Photomicrograph of a urine filtration membrane, 4× objective.
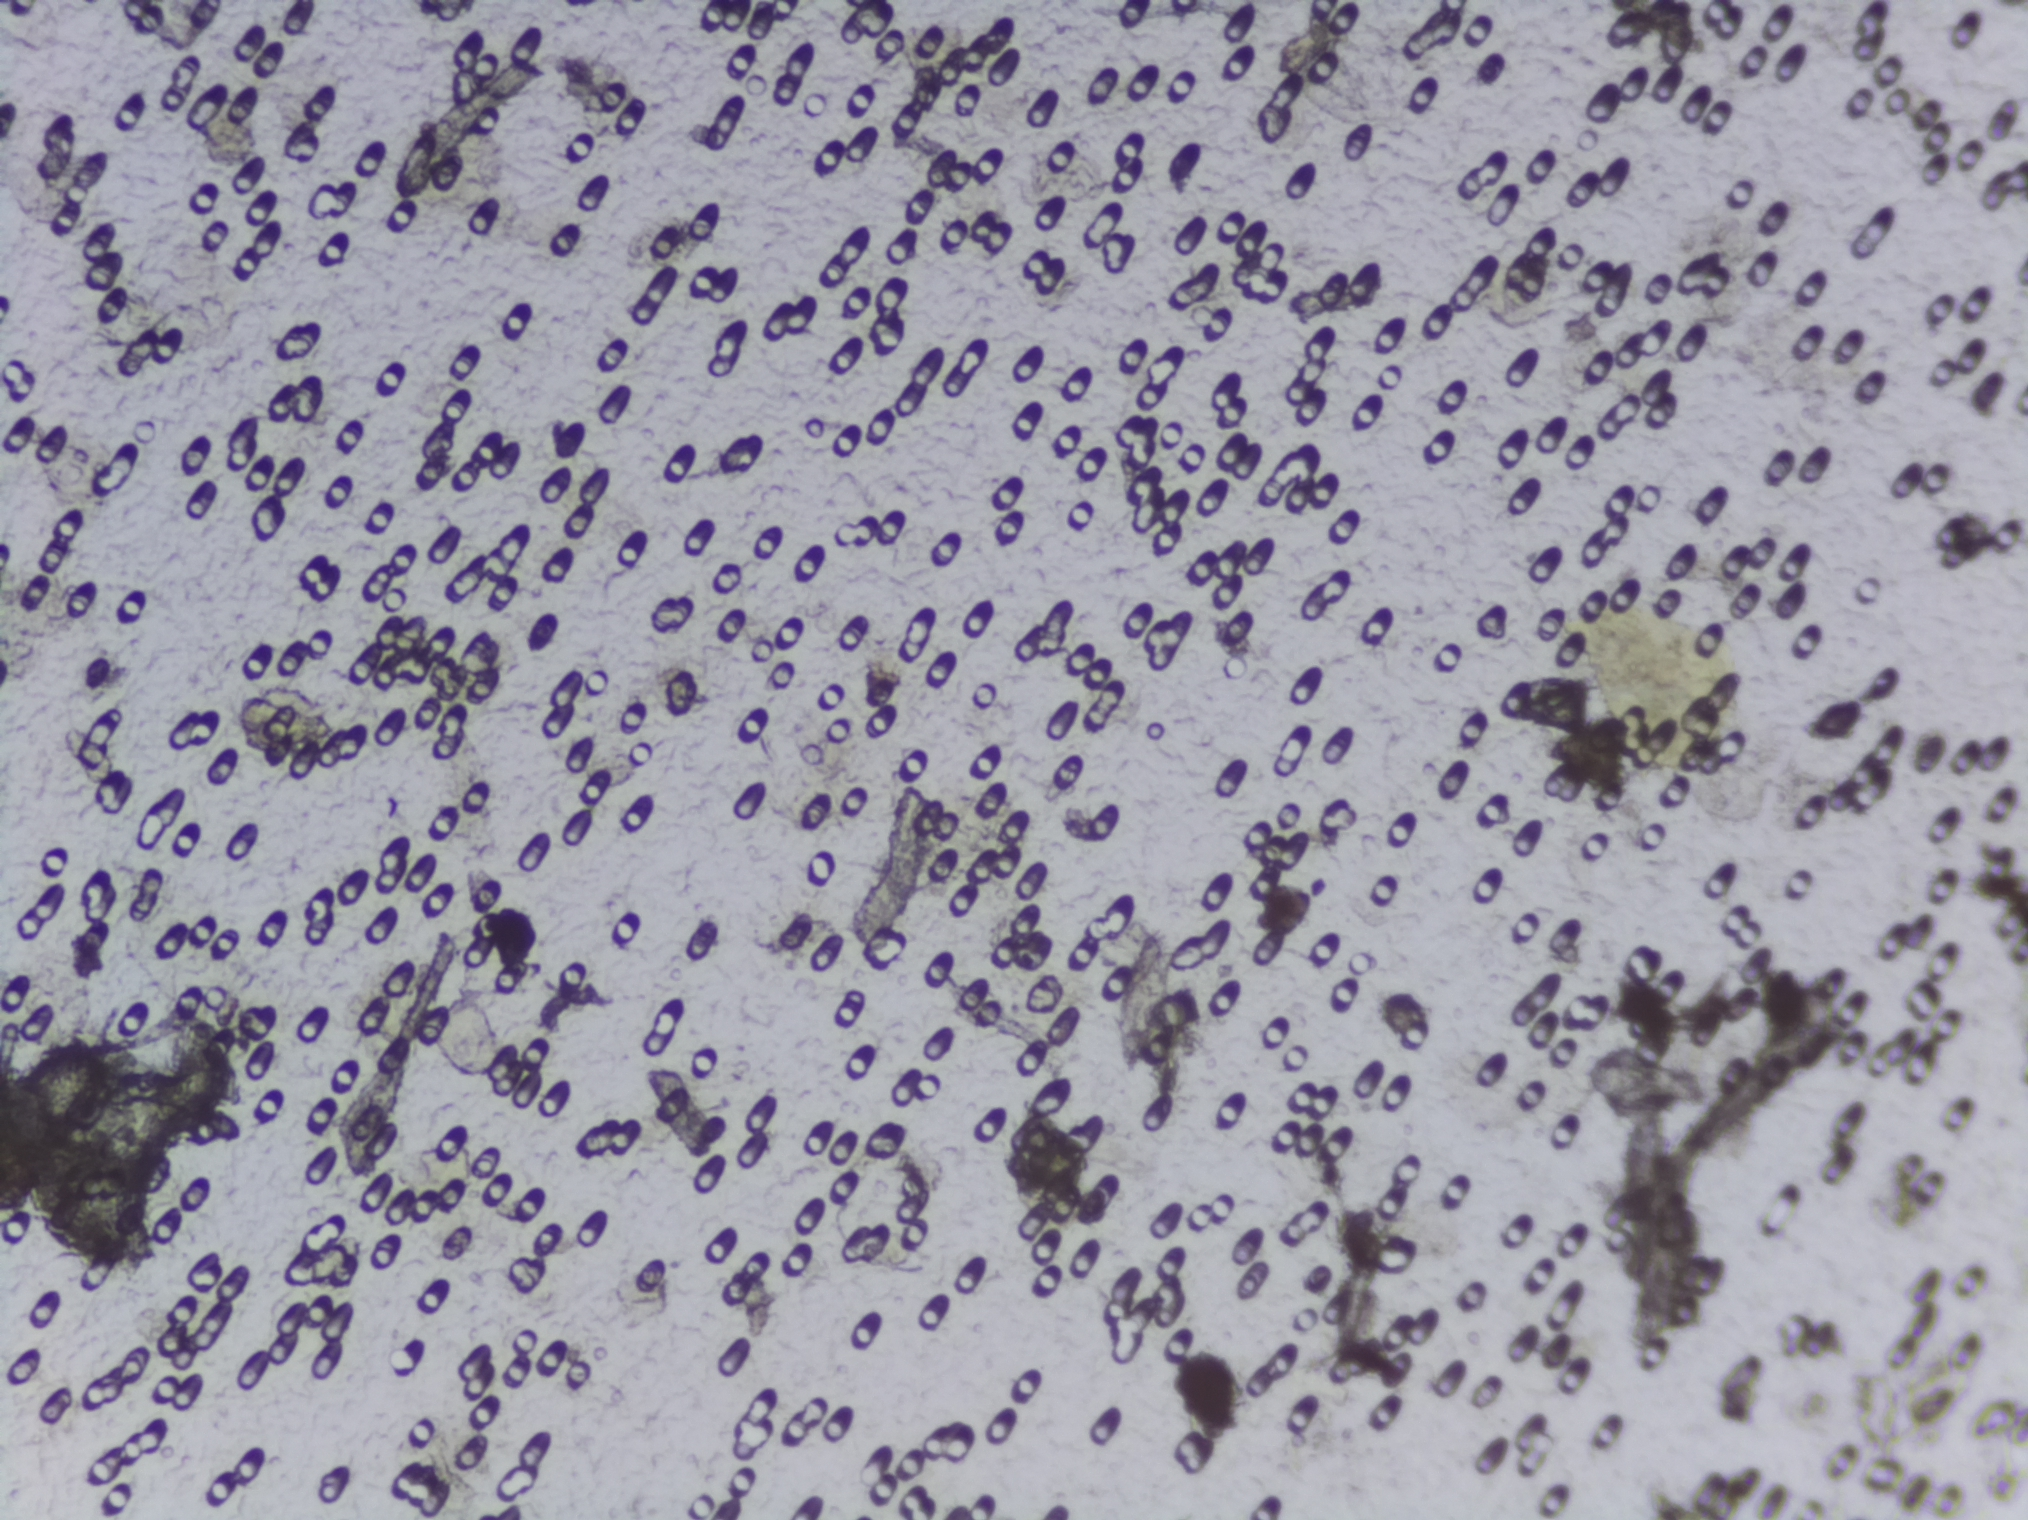
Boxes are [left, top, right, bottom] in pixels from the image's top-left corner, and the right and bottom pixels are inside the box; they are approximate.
No Schistosoma egg is outlined in this image's expert annotation.